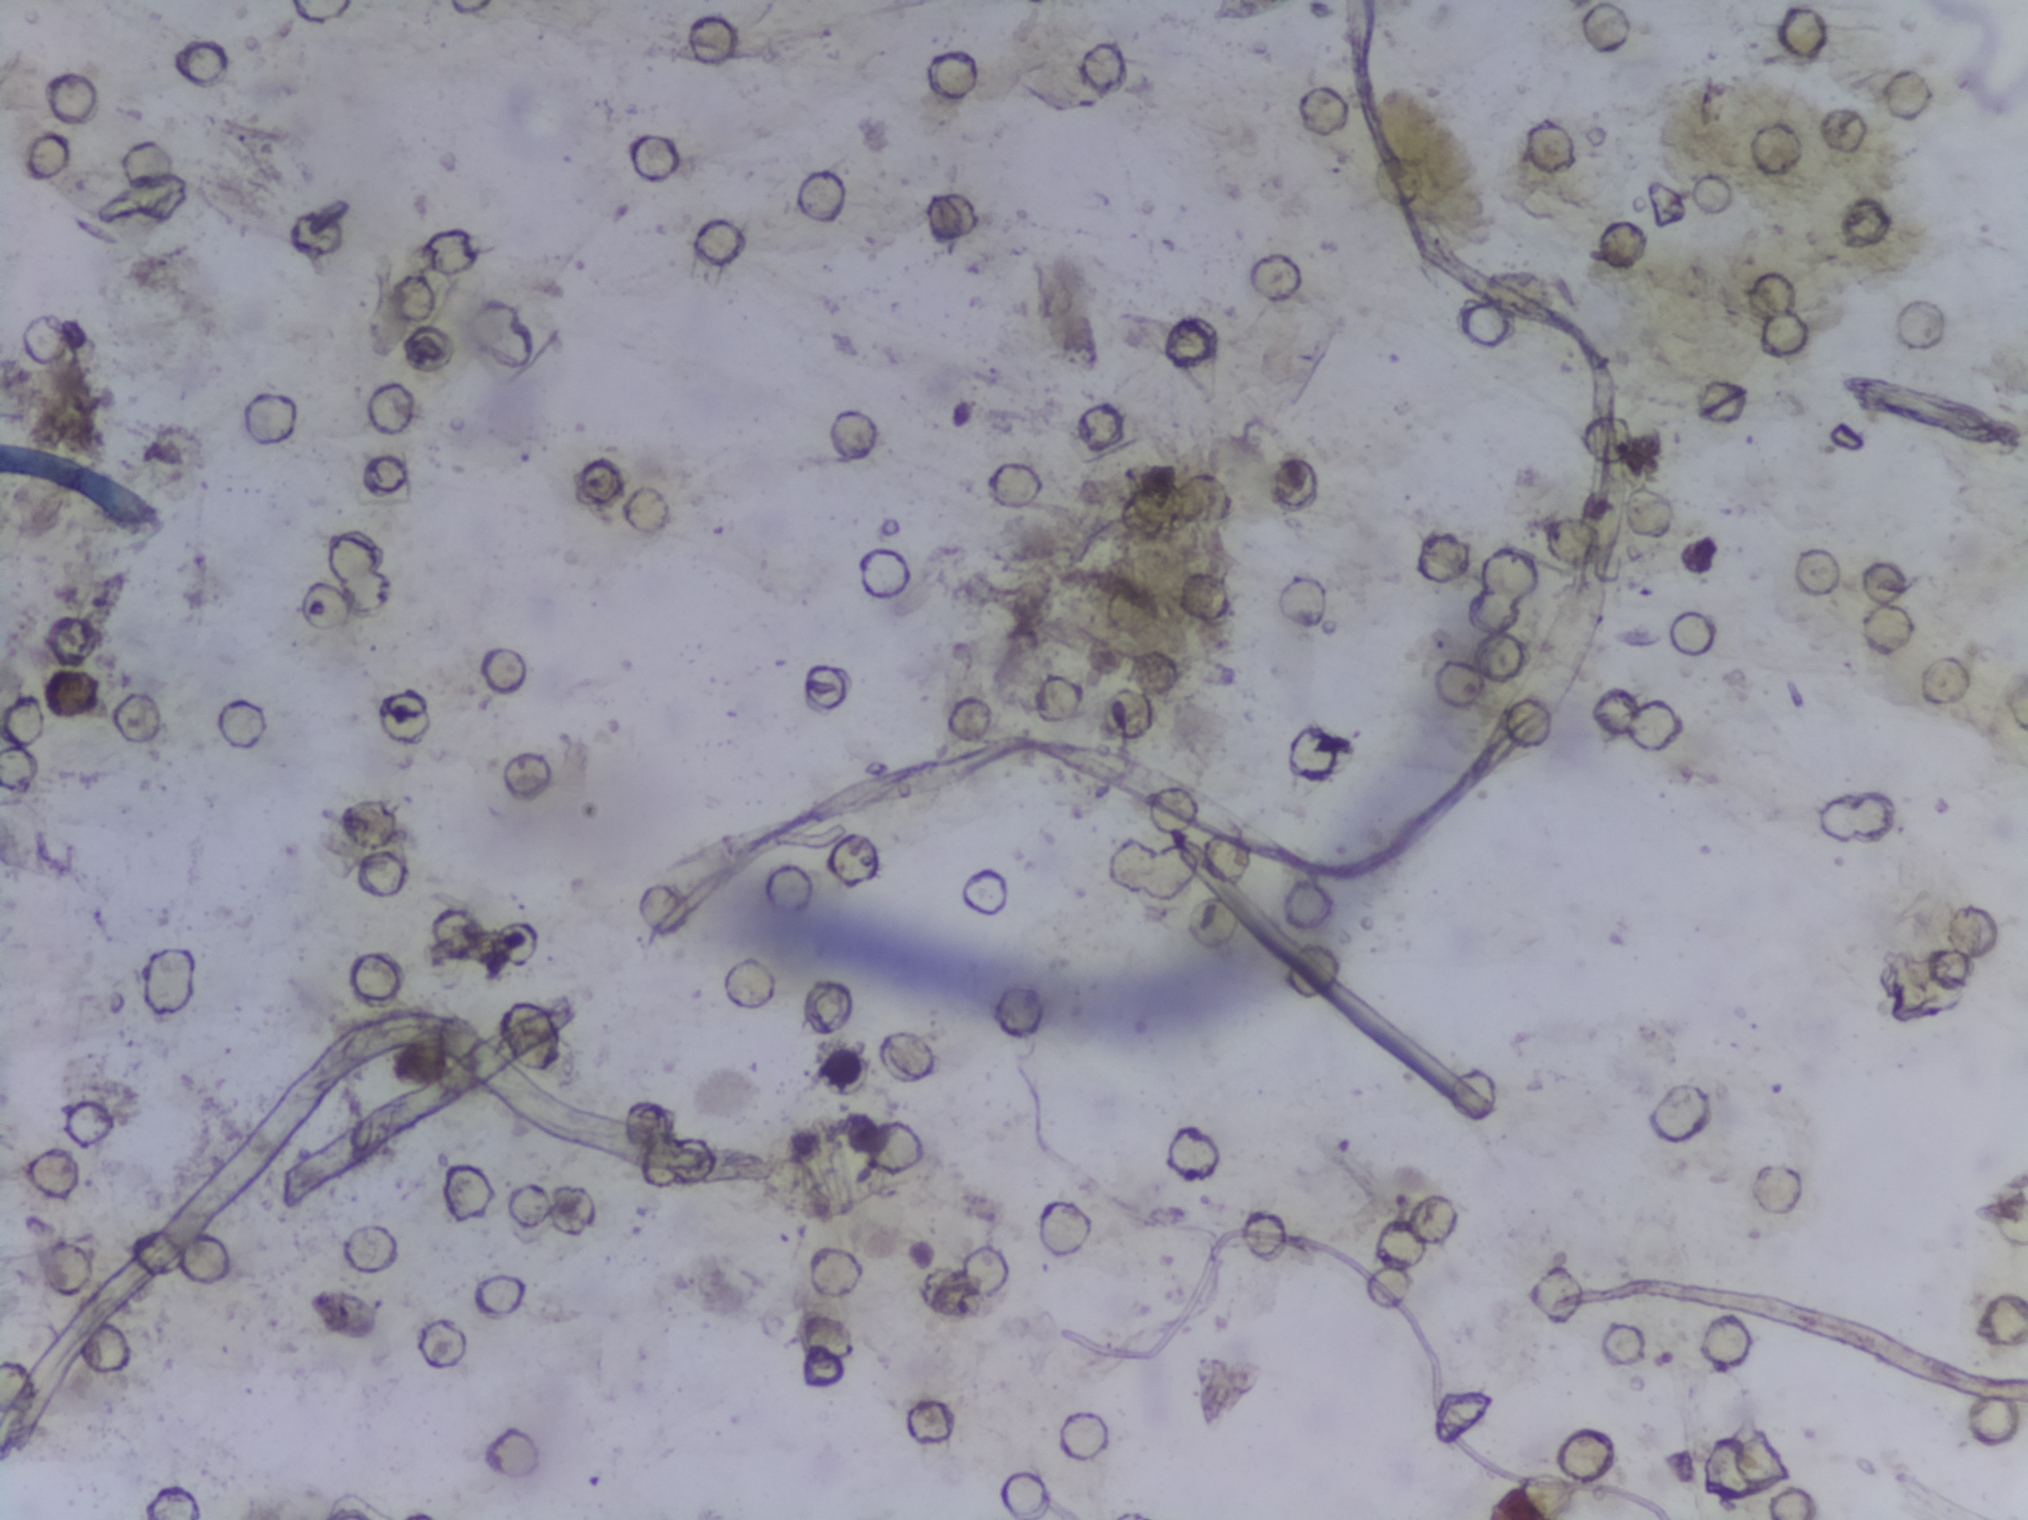
Urine filter membrane photographed through a 4× microscope objective.
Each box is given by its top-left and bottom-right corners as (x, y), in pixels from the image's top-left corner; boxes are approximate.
The expert annotation marks no Schistosoma egg in this field of view.